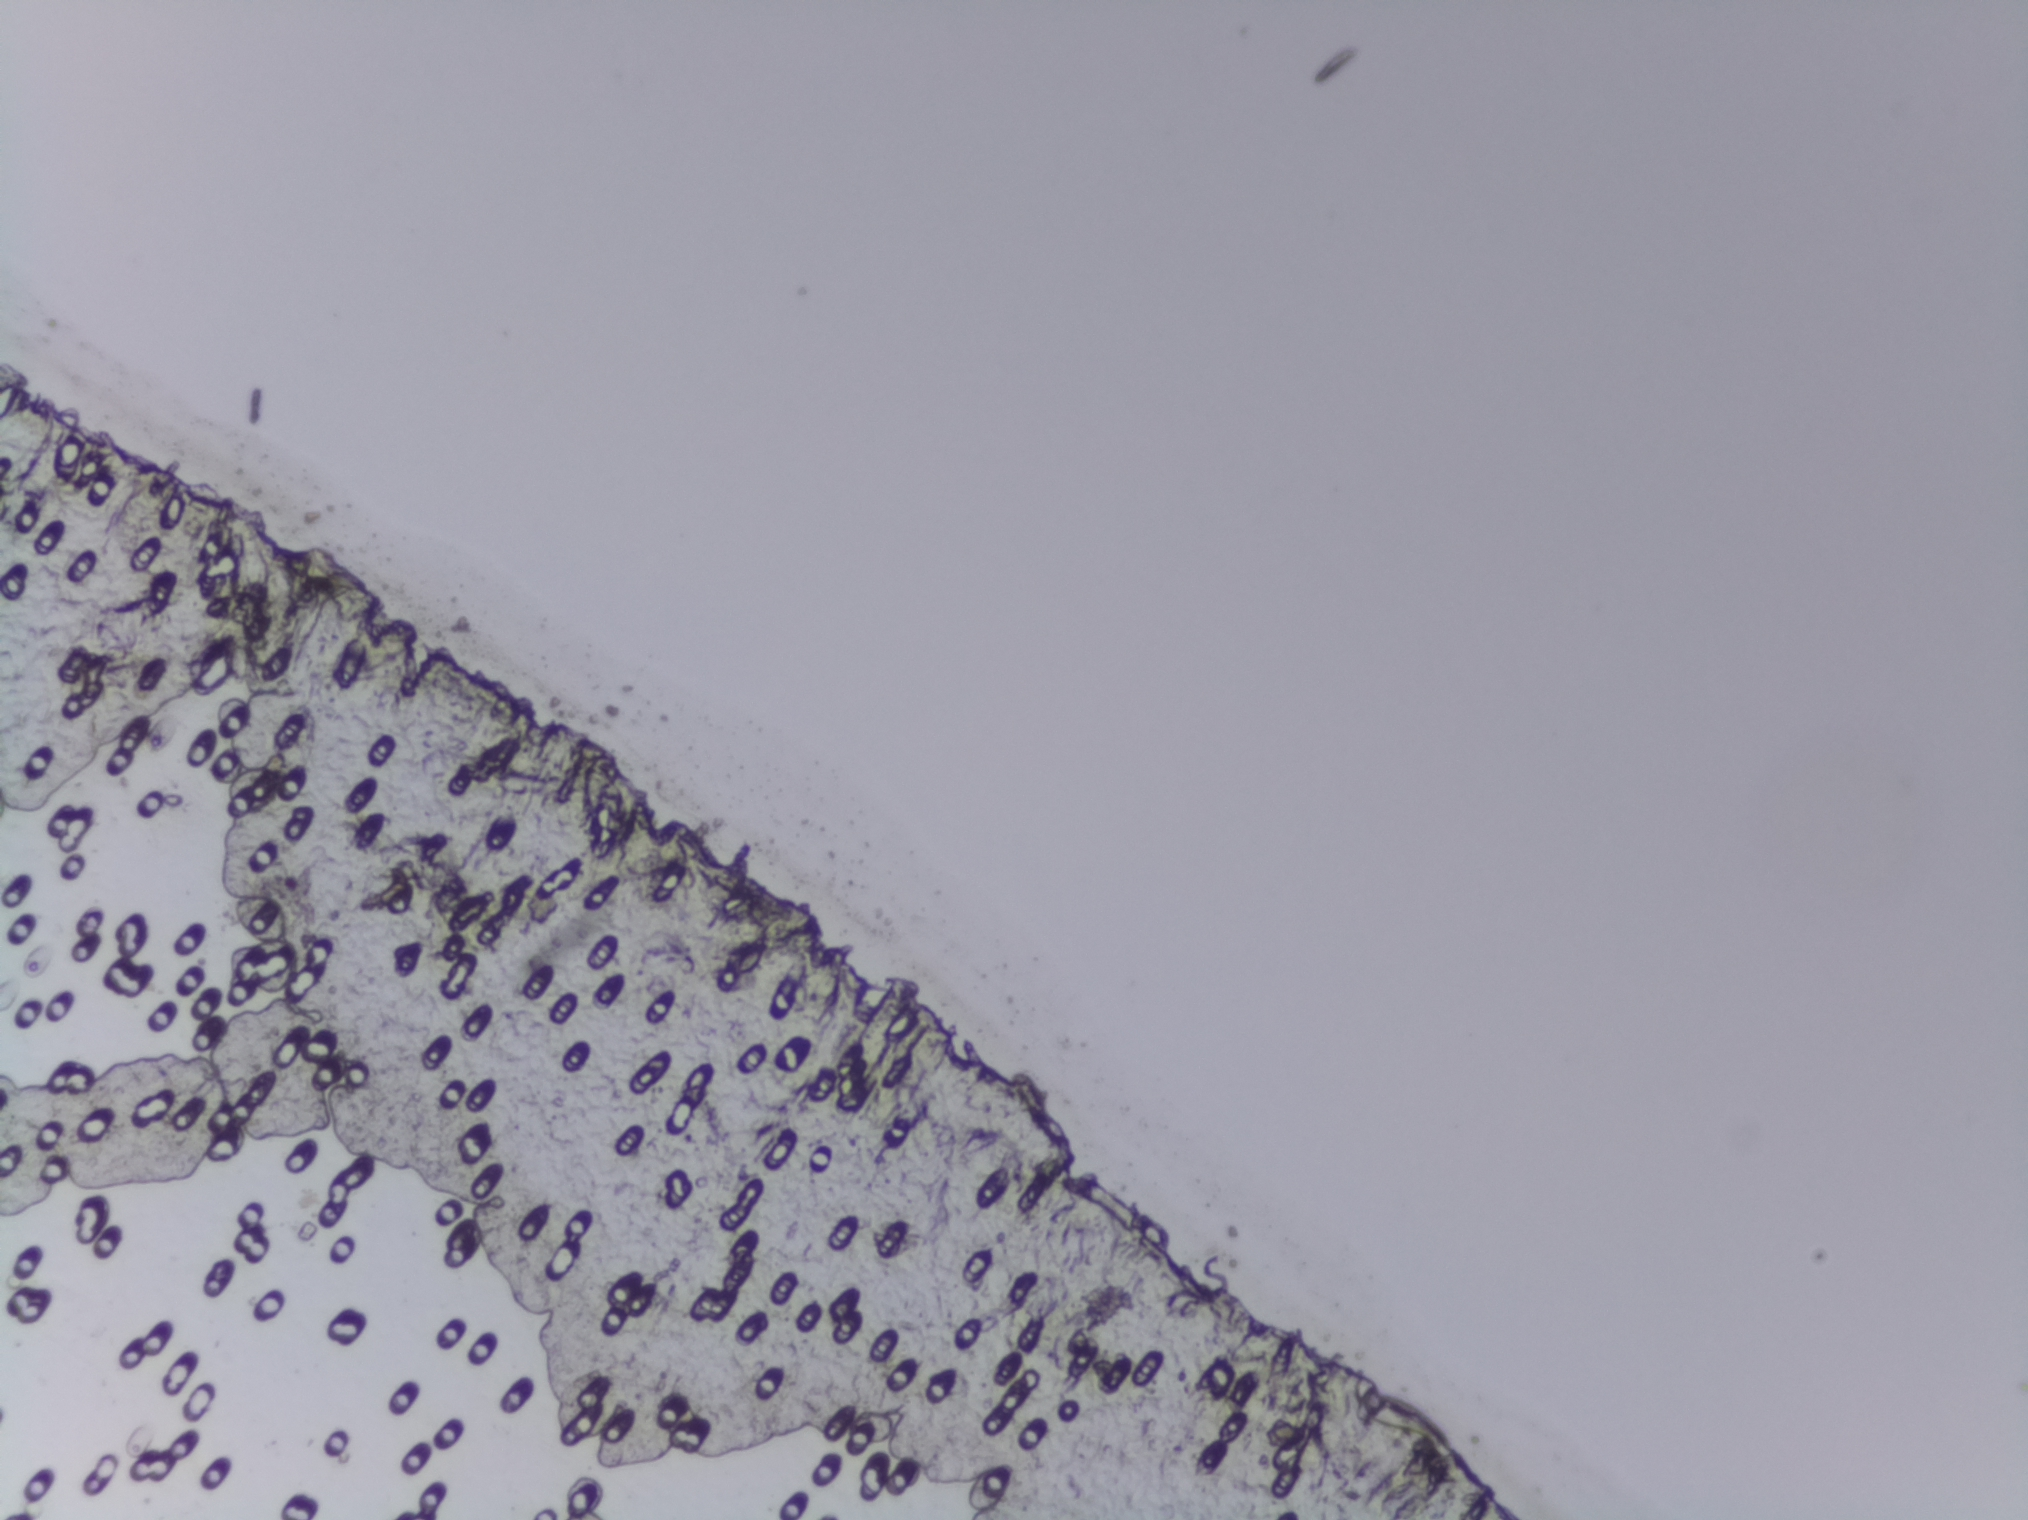
Urine filtration membrane under a 4× objective, photographed by an automated digital microscope.
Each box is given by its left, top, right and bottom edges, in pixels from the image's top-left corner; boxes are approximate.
Schistosoma eggs: none outlined.